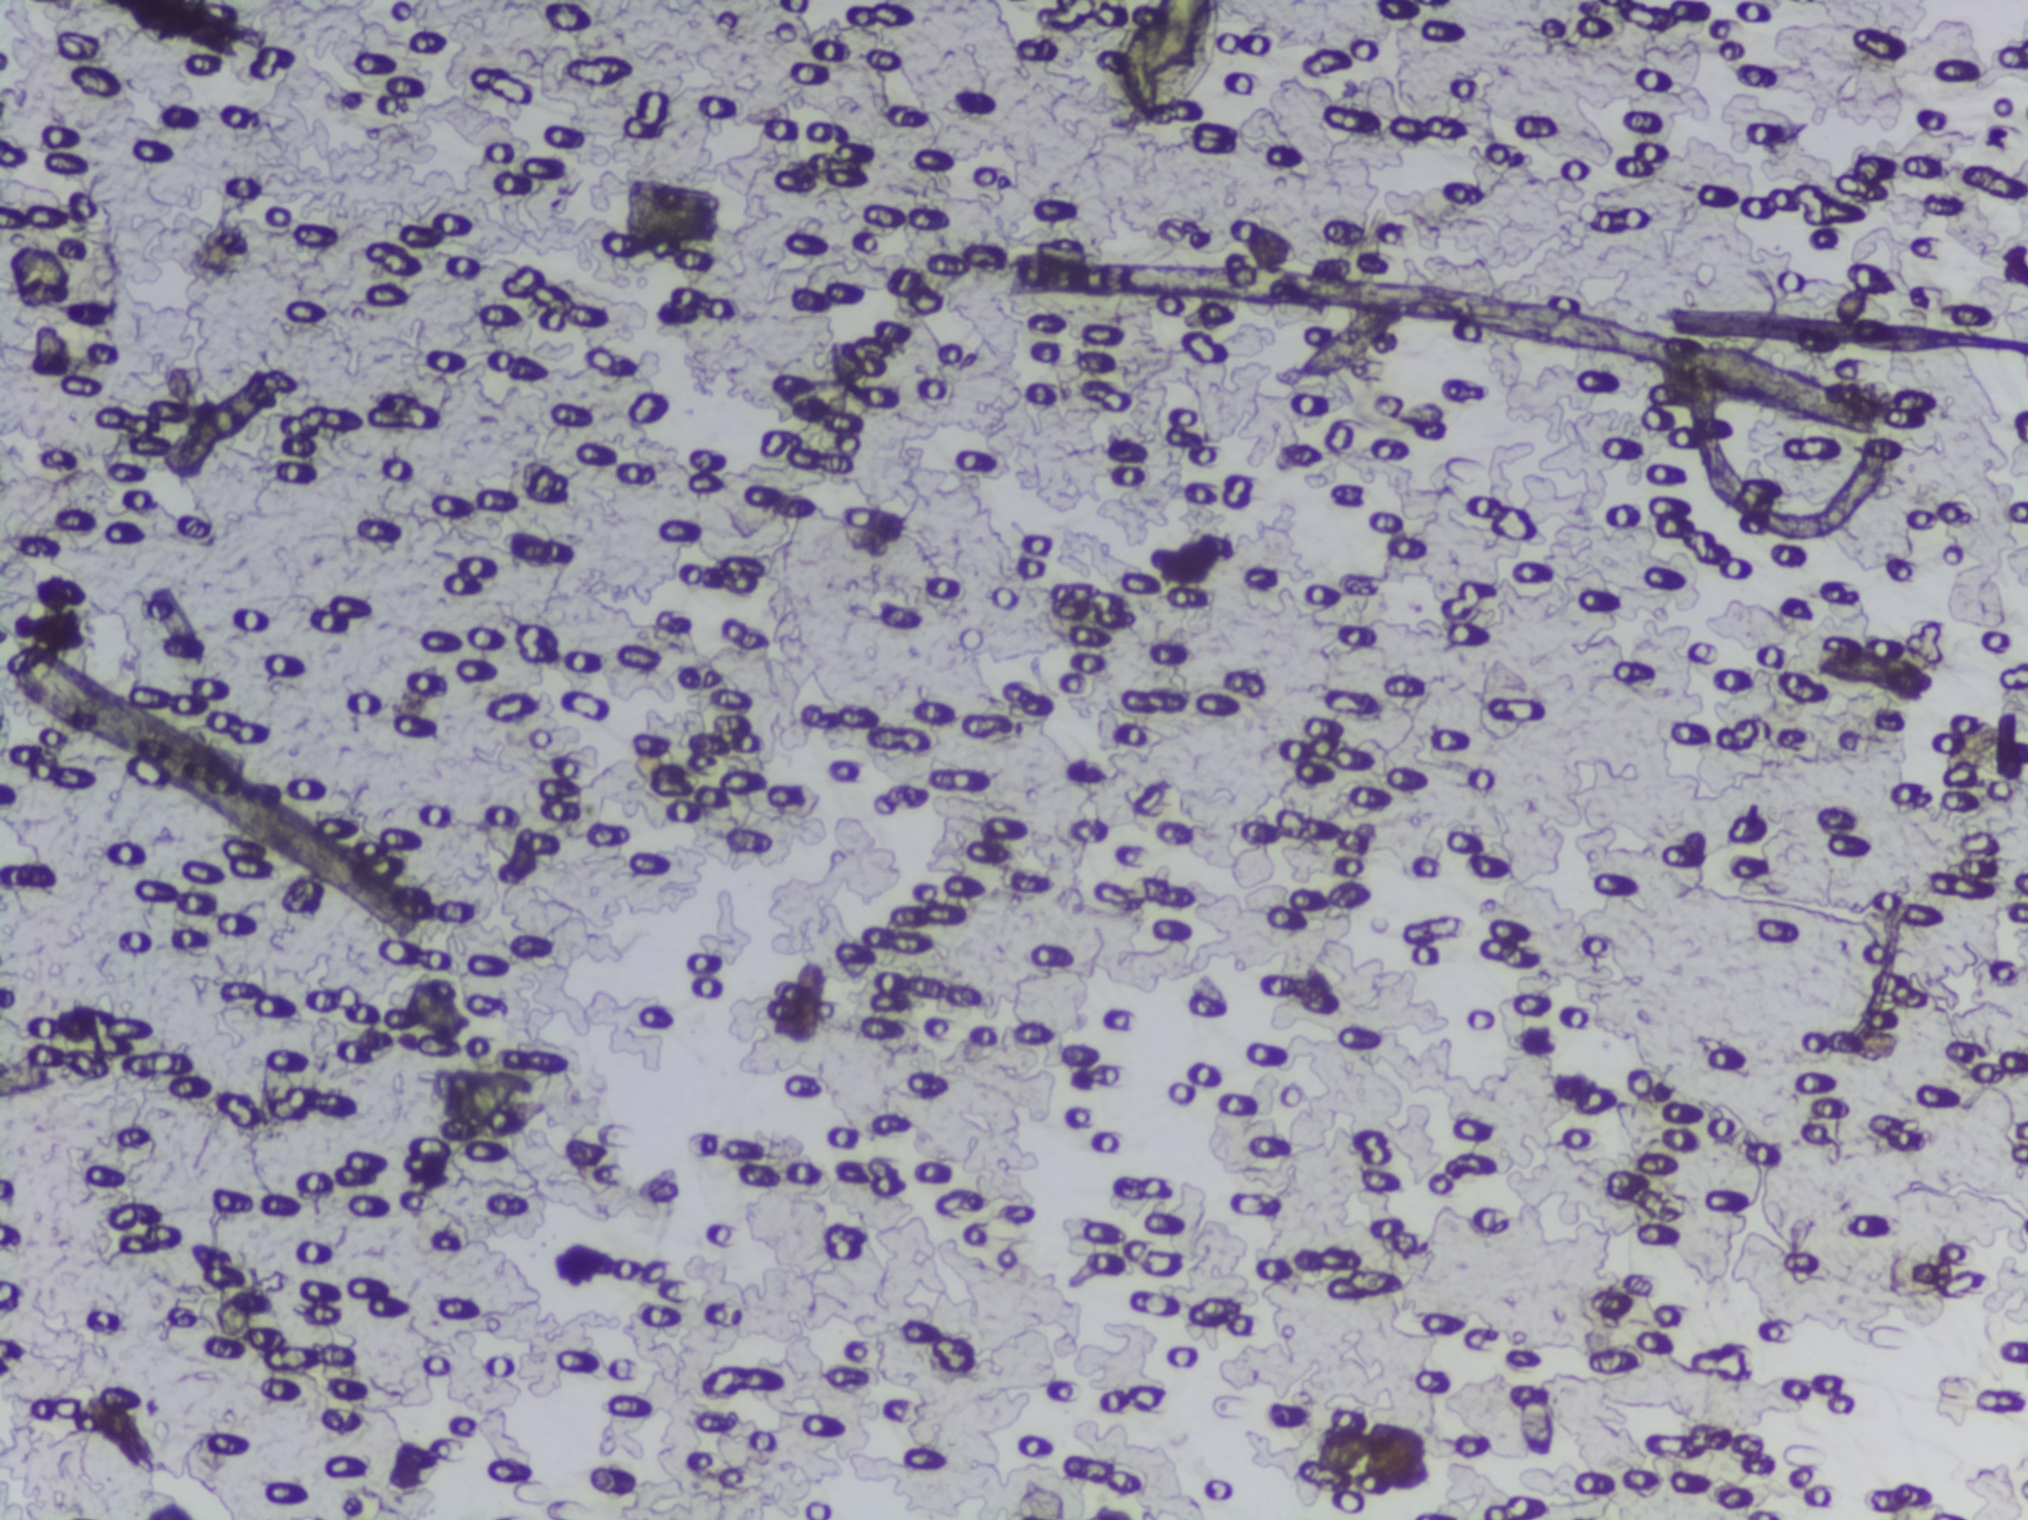
Photomicrograph of a urine filtration membrane, 4× objective. The image covers about 1.5 × 1.1 mm of the membrane.
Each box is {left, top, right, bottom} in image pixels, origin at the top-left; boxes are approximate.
One area of this image is outlined as Schistosoma eggs: {1095, 0, 1231, 134} (reaching the top edge of the frame). Marked pixels, not the box around them: about 0.5% of the image. An outlined area can hold more than one egg.